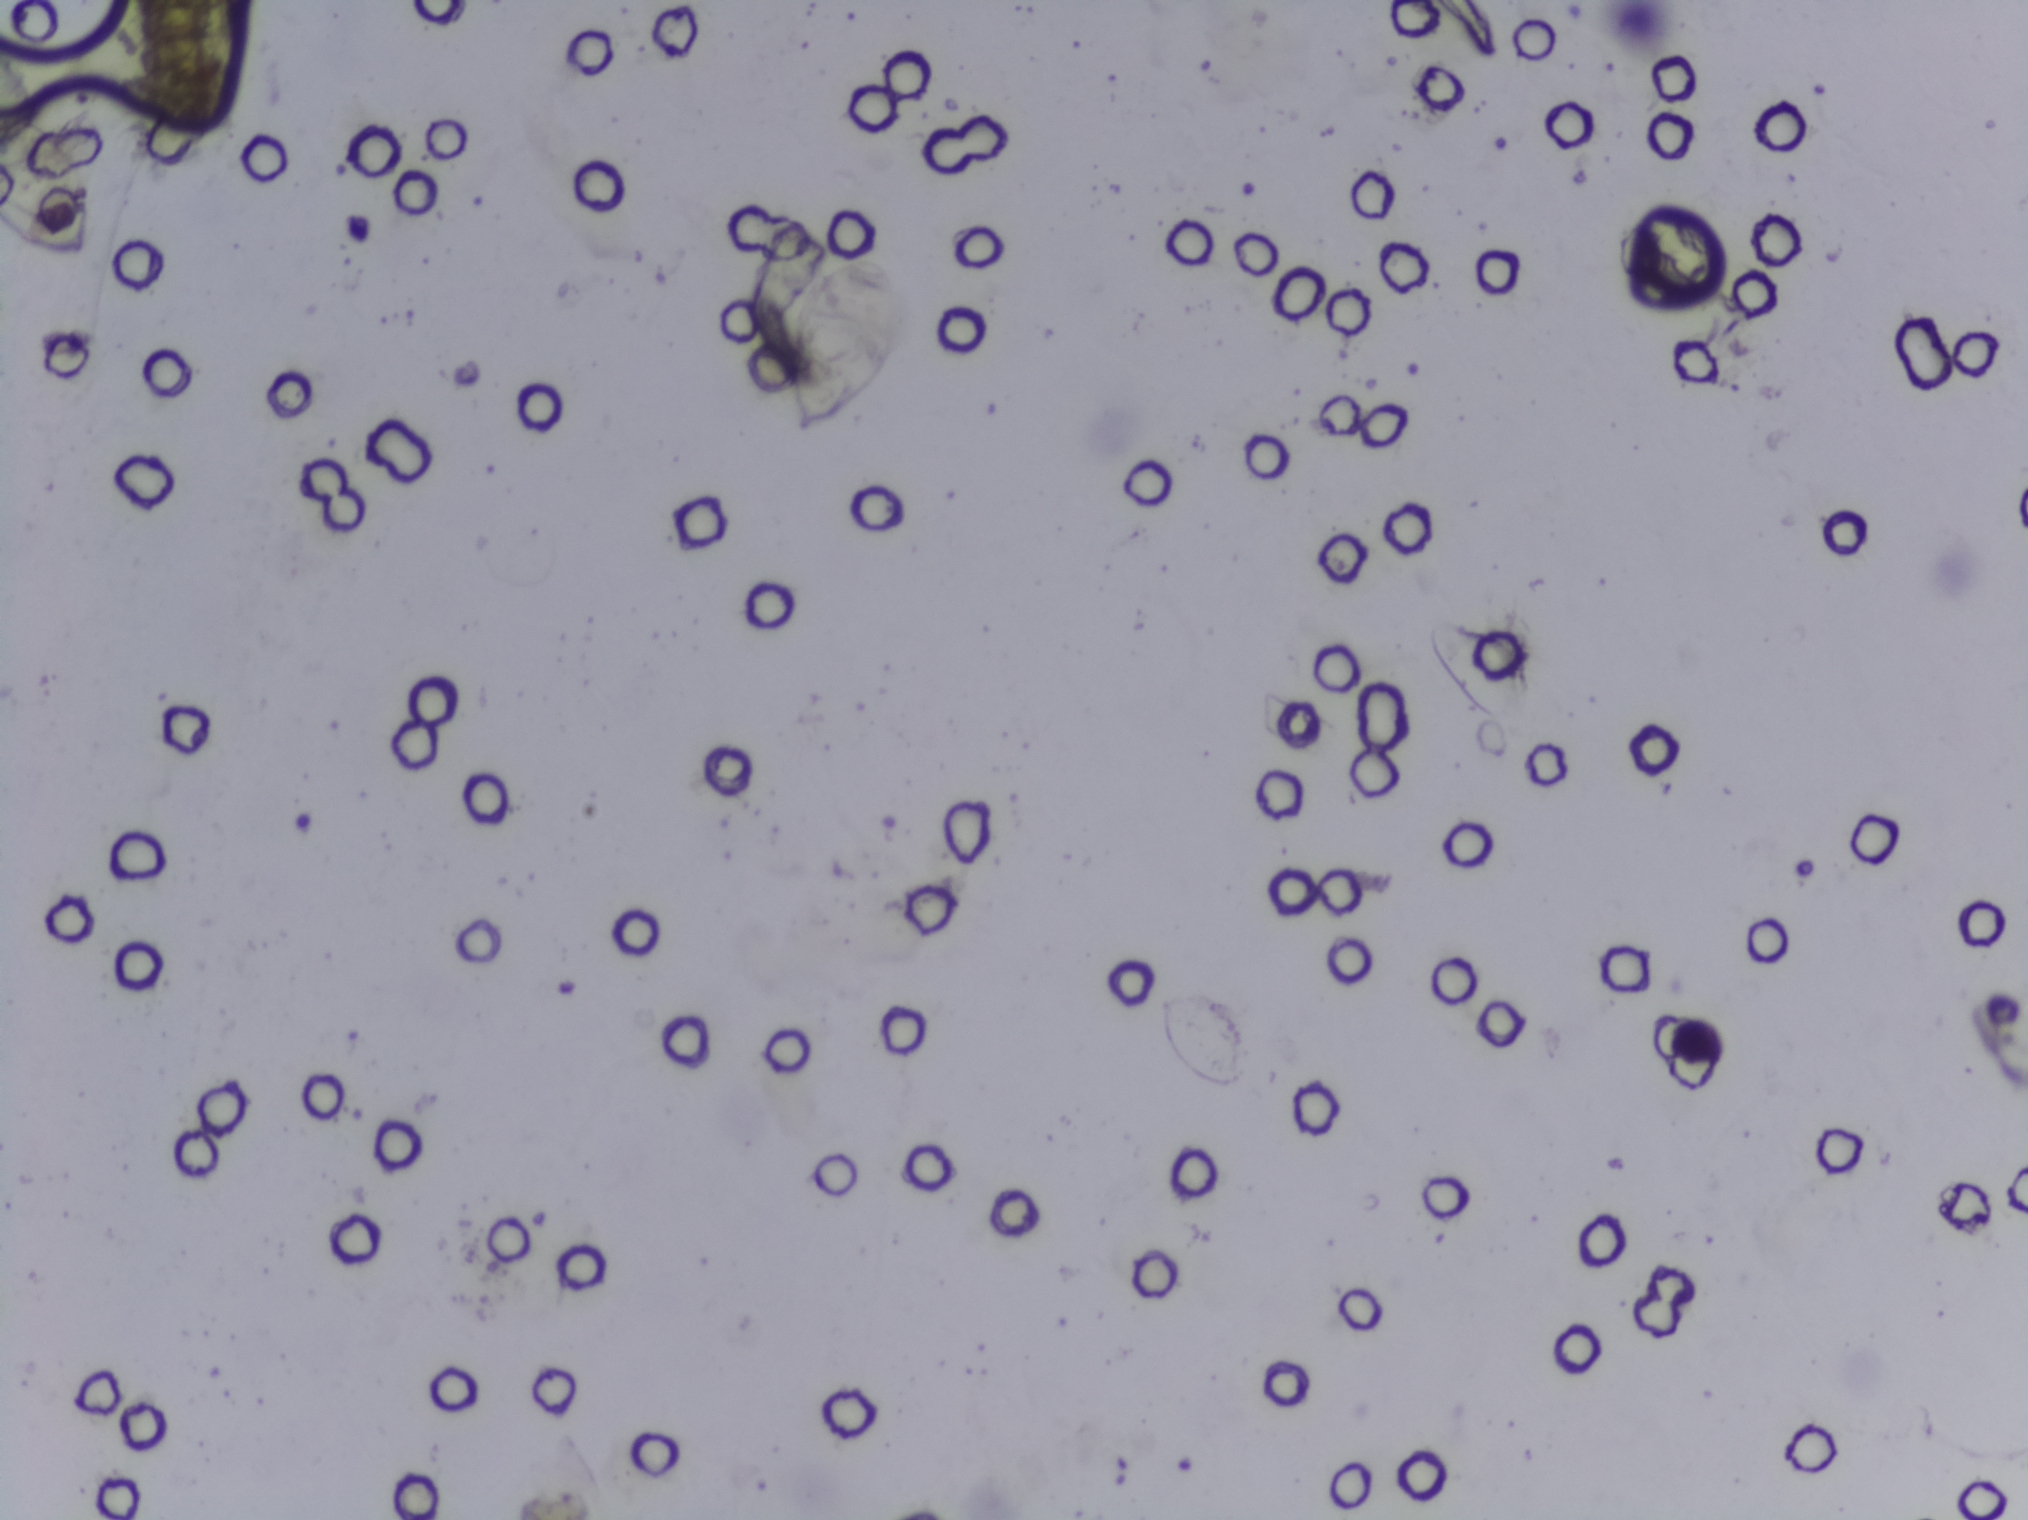
One field of view of a urine filter membrane, 4× objective, 2028 × 1520 pixels.
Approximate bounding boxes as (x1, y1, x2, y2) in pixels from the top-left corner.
Findings: three areas outlined as Schistosoma eggs. Locations, left to right: (0, 111, 90, 256) (reaching the left edge of the frame); (135, 0, 238, 137) (reaching the top edge of the frame); (784, 253, 908, 434). A single outlined area may contain several eggs.